Urine filtration membrane under a 4× objective, photographed by an automated digital microscope.
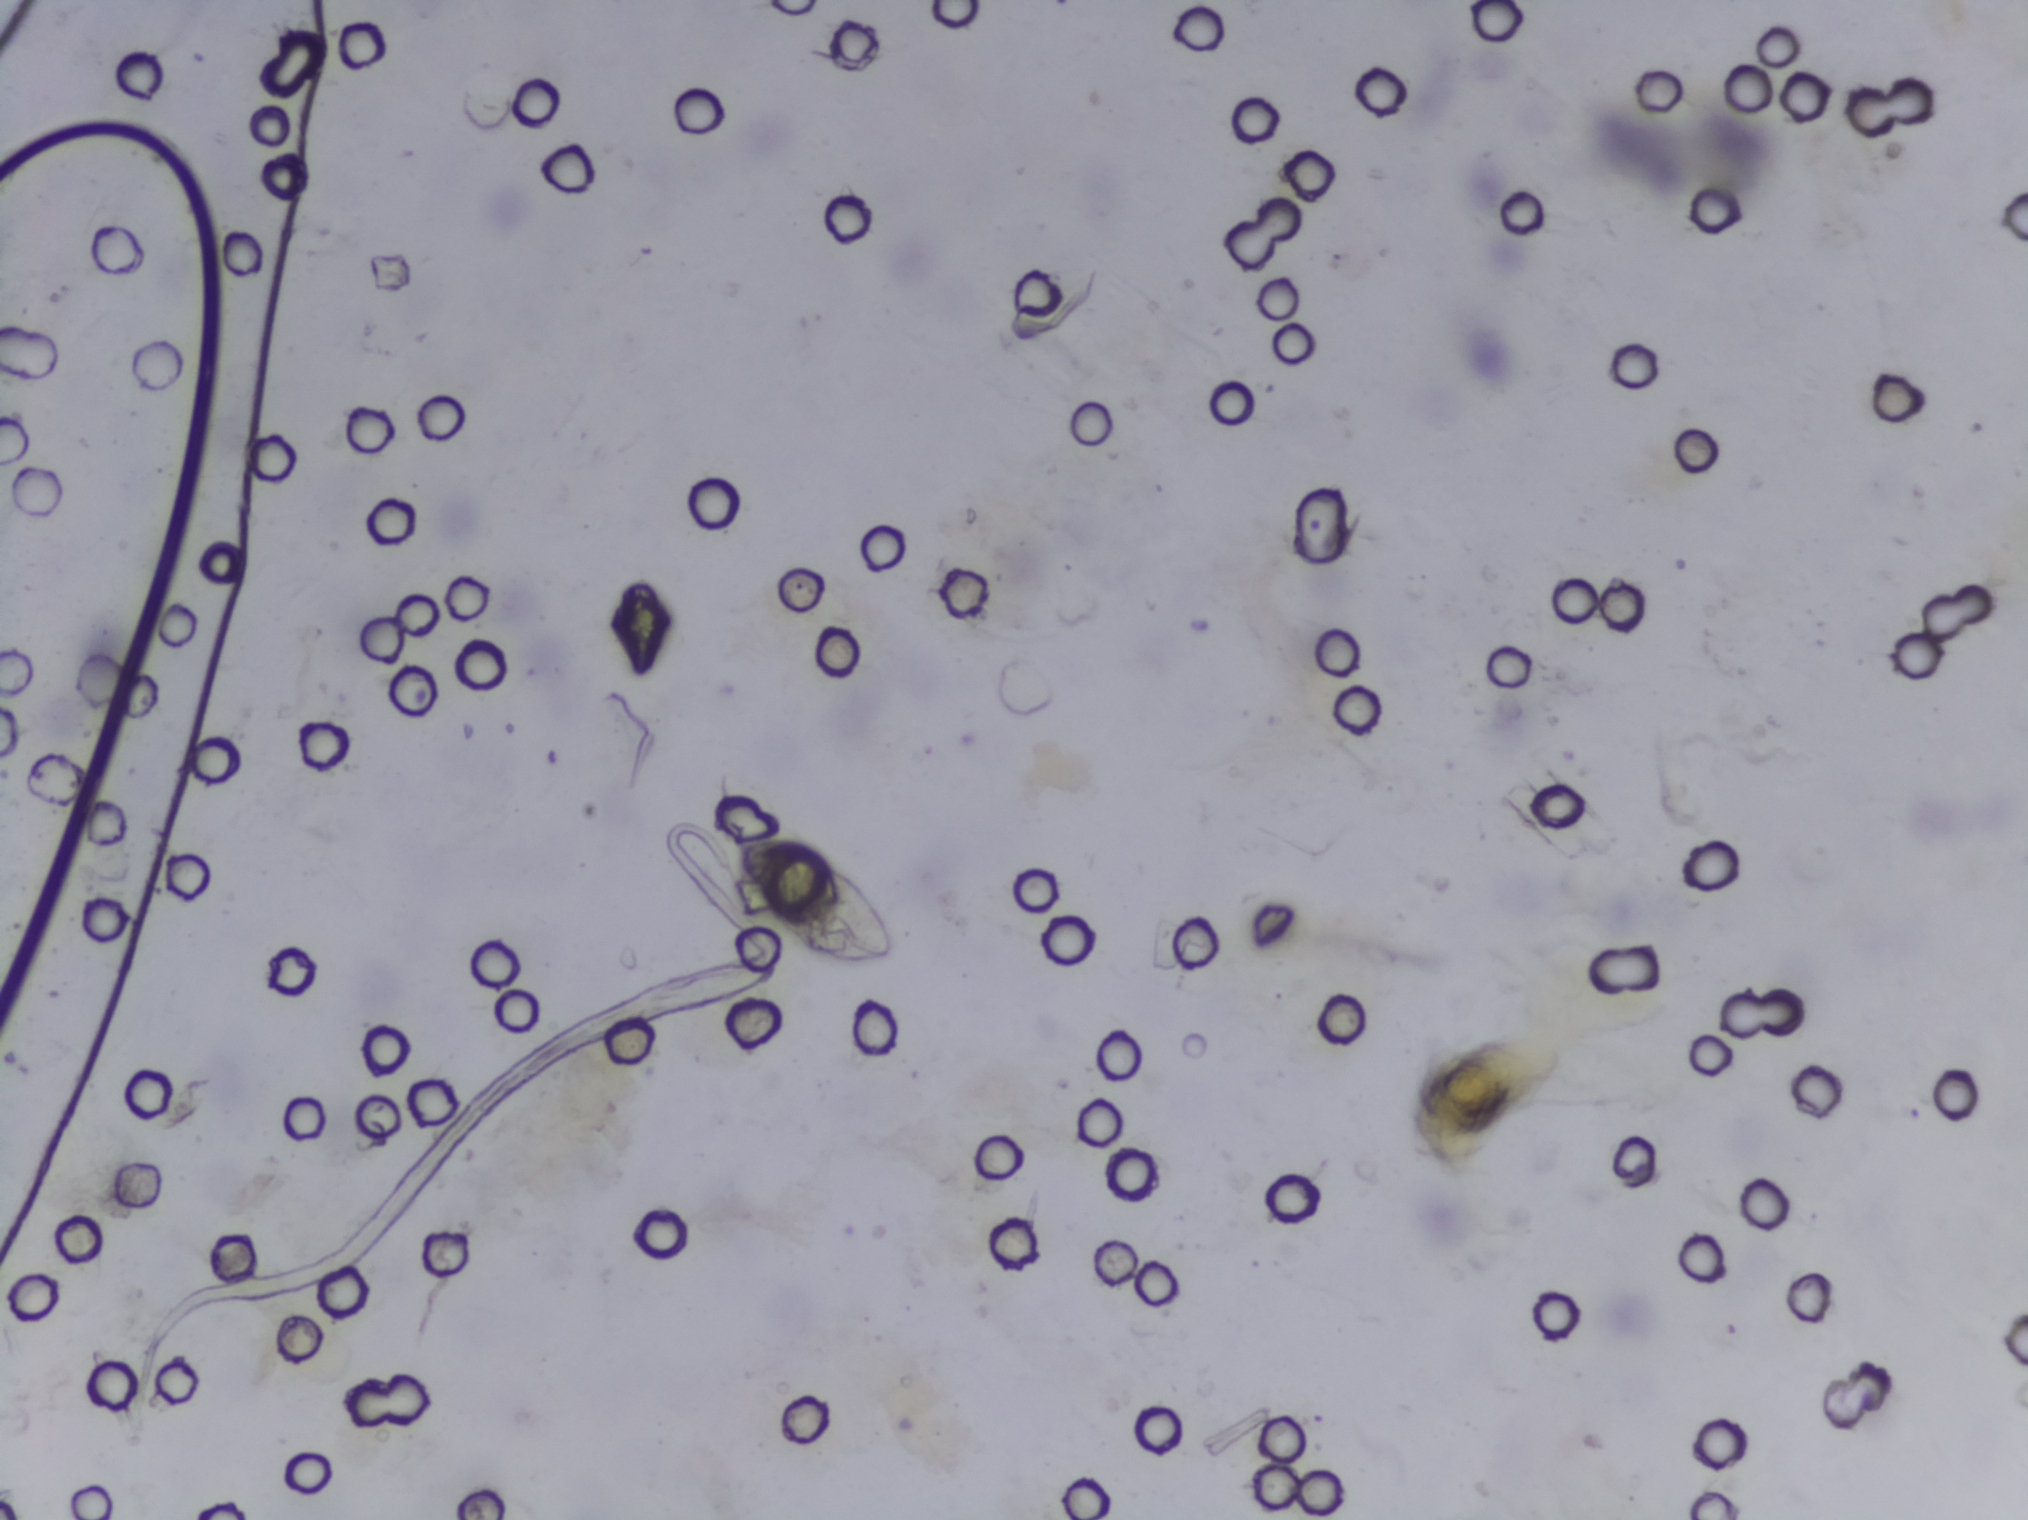
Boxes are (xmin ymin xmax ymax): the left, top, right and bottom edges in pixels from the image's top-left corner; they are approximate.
Schistosoma eggs are outlined in the expert annotation at (xmin=735 ymin=833 xmax=894 ymax=965). A single outlined area may contain several eggs. A marked egg may occasionally be S. mansoni rather than S. haematobium.